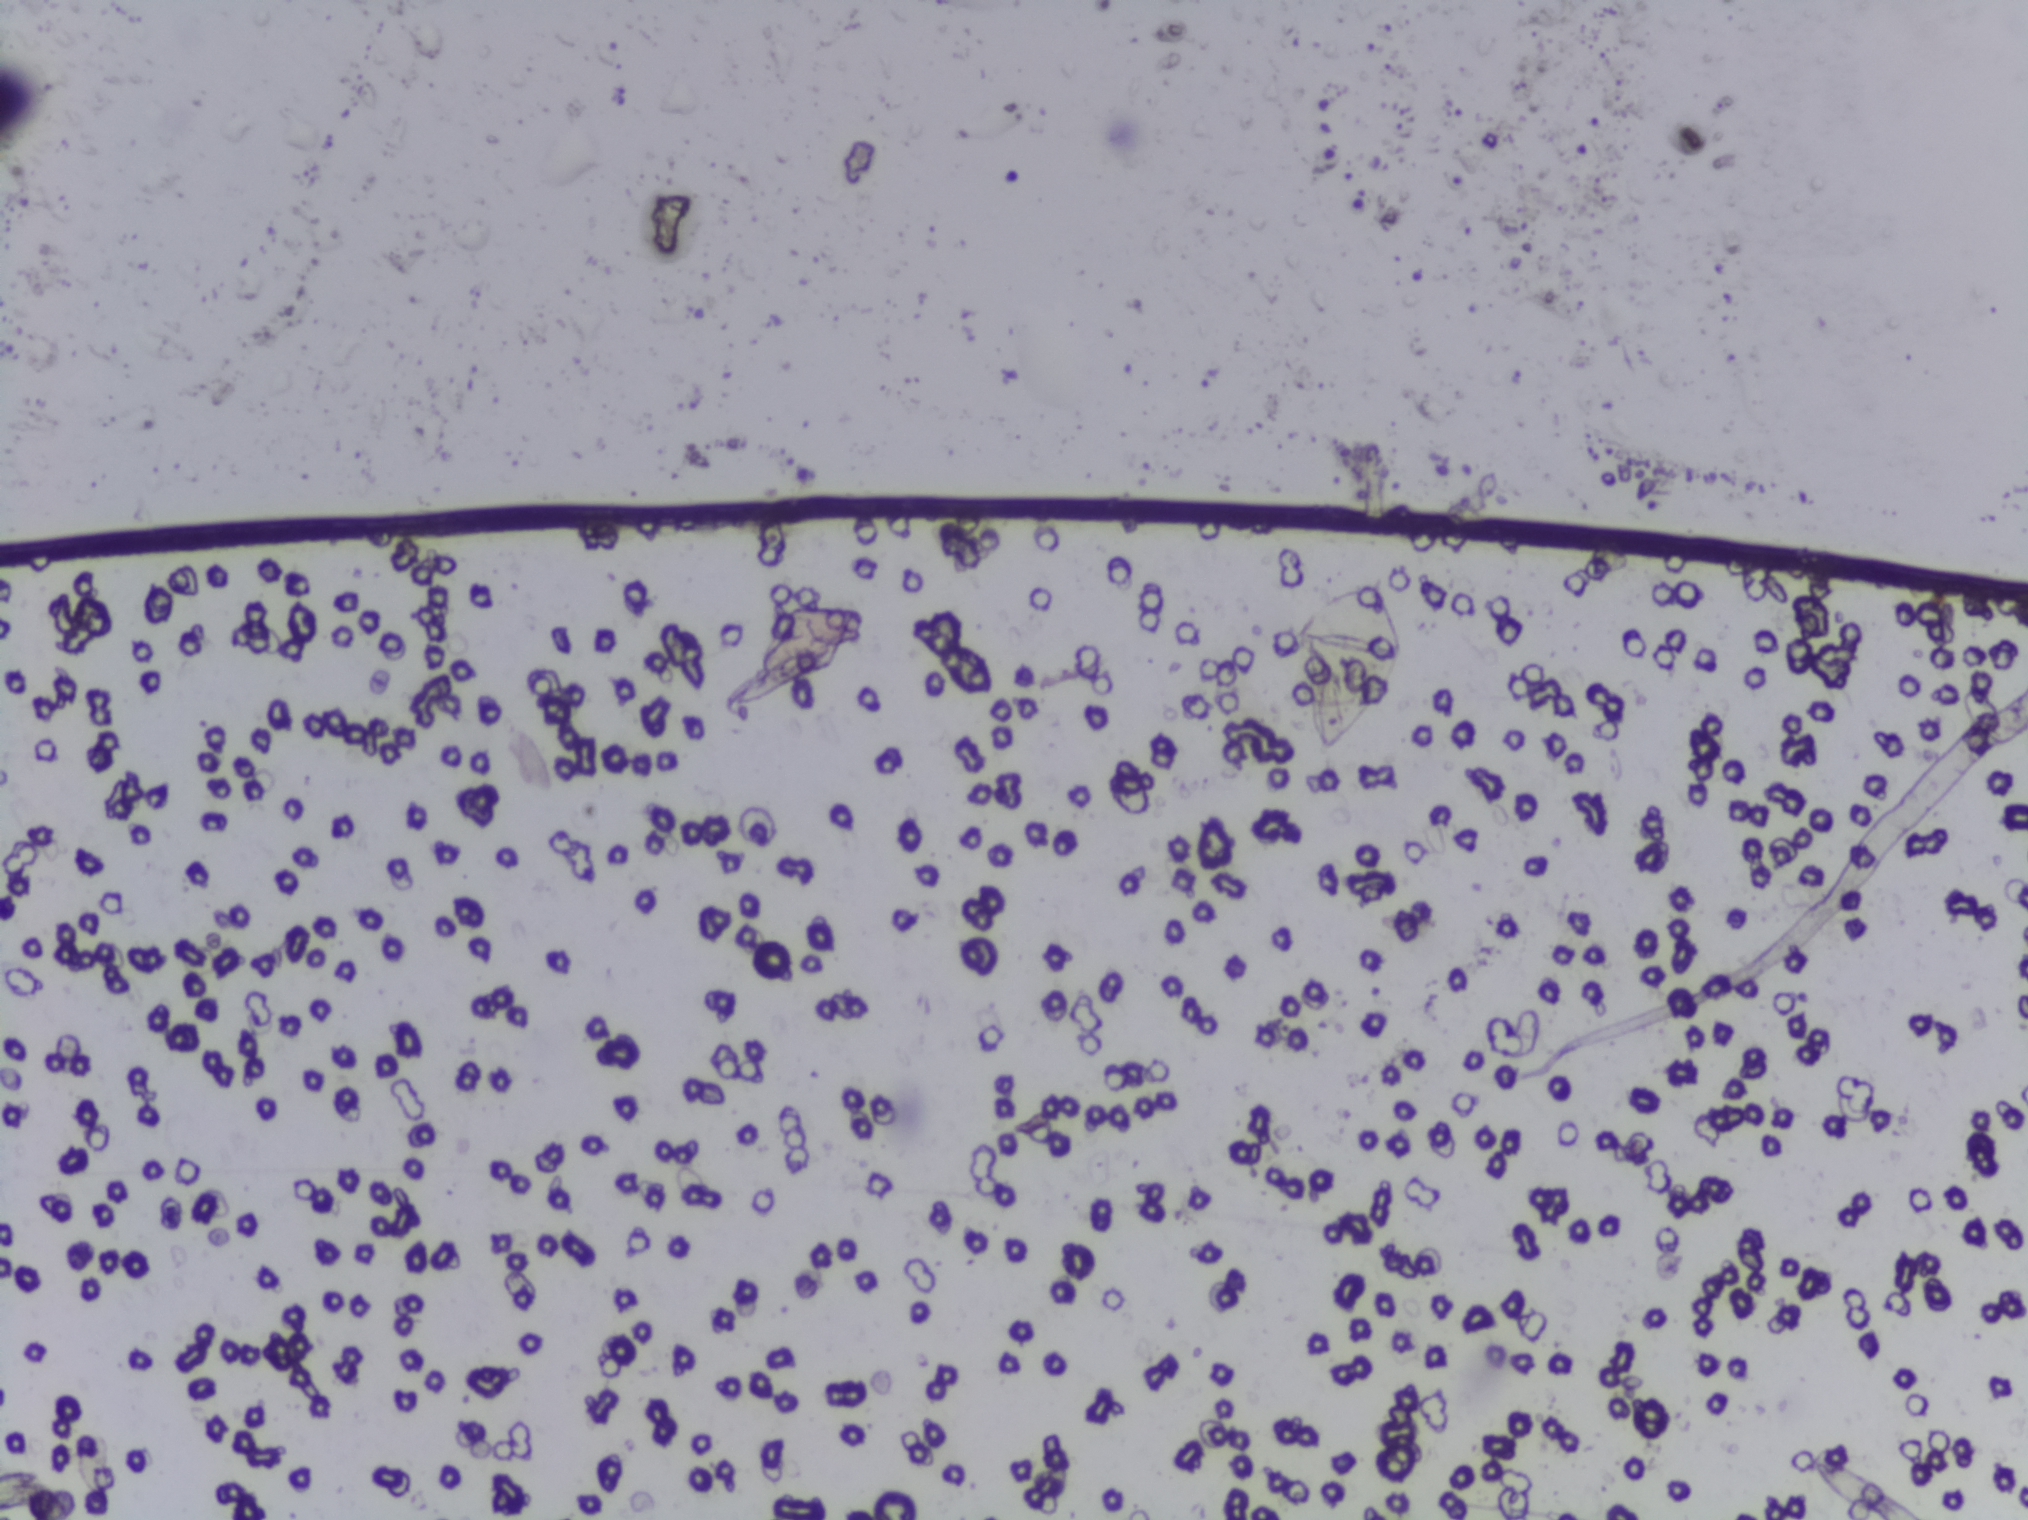
Photomicrograph of a urine filtration membrane, 4× objective.
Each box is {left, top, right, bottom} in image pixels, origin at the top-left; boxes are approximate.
Schistosoma eggs are outlined in the expert annotation at {1291, 577, 1408, 753}. A single outlined area may contain several eggs.